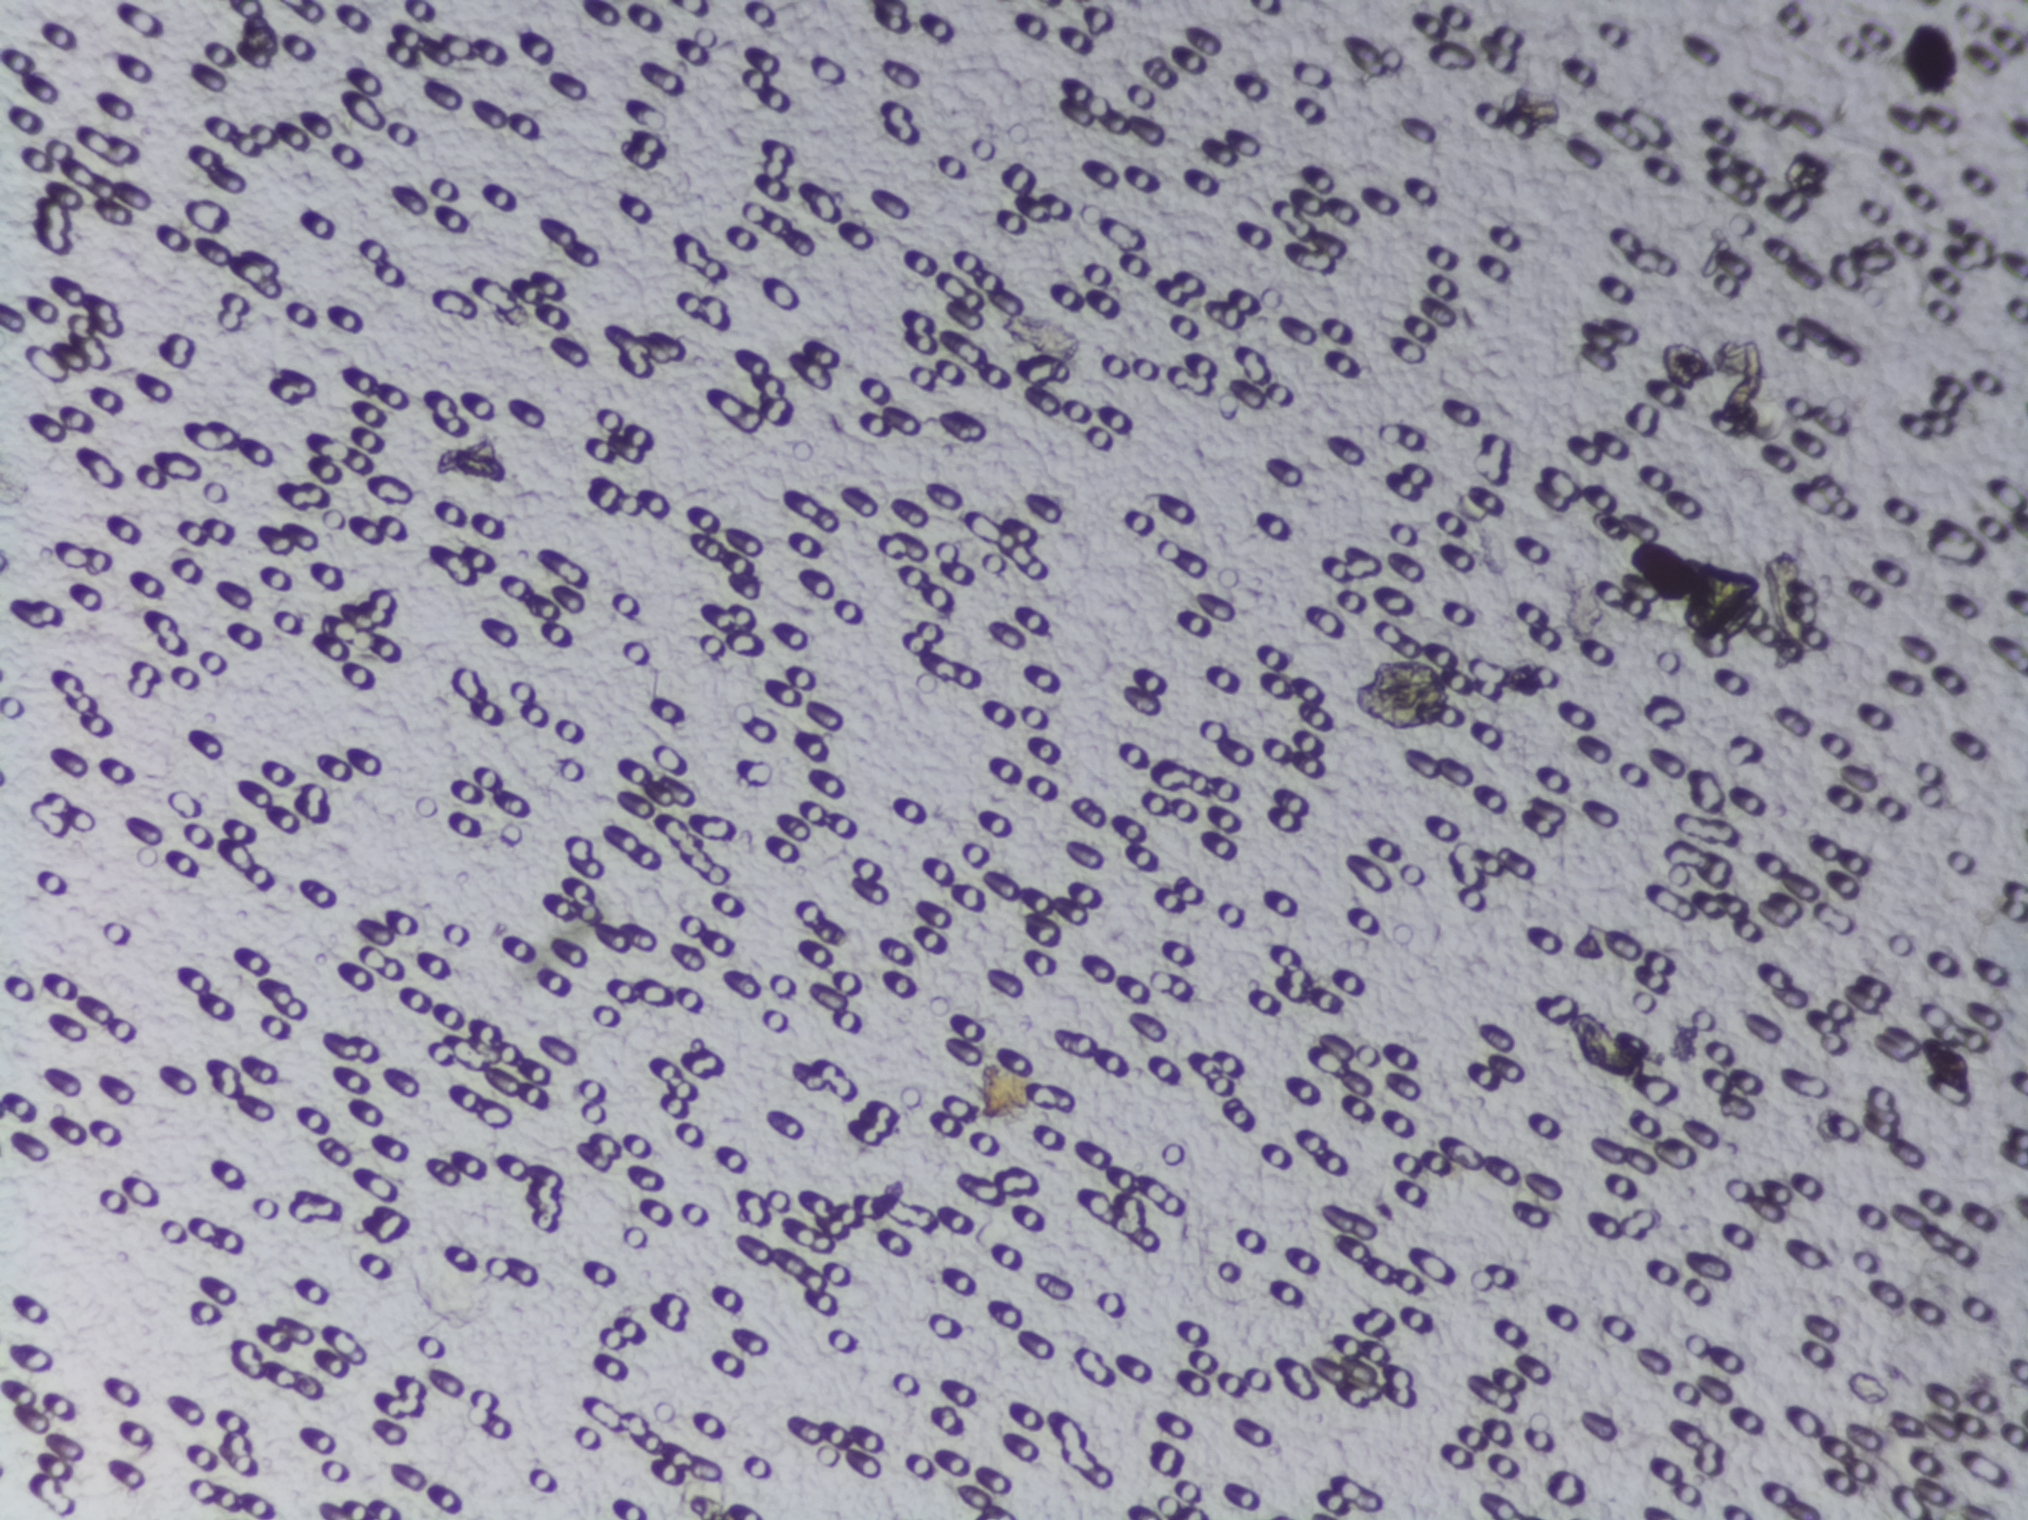
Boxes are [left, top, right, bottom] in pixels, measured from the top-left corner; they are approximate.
Schistosoma egg areas, outlined: [1568, 1010, 1641, 1078]; [1917, 1036, 1970, 1092]. An outlined area can hold more than one egg. A marked egg may occasionally be S. mansoni rather than S. haematobium.
Photograph from an automated digital microscope: urine filter membrane, 4× objective.